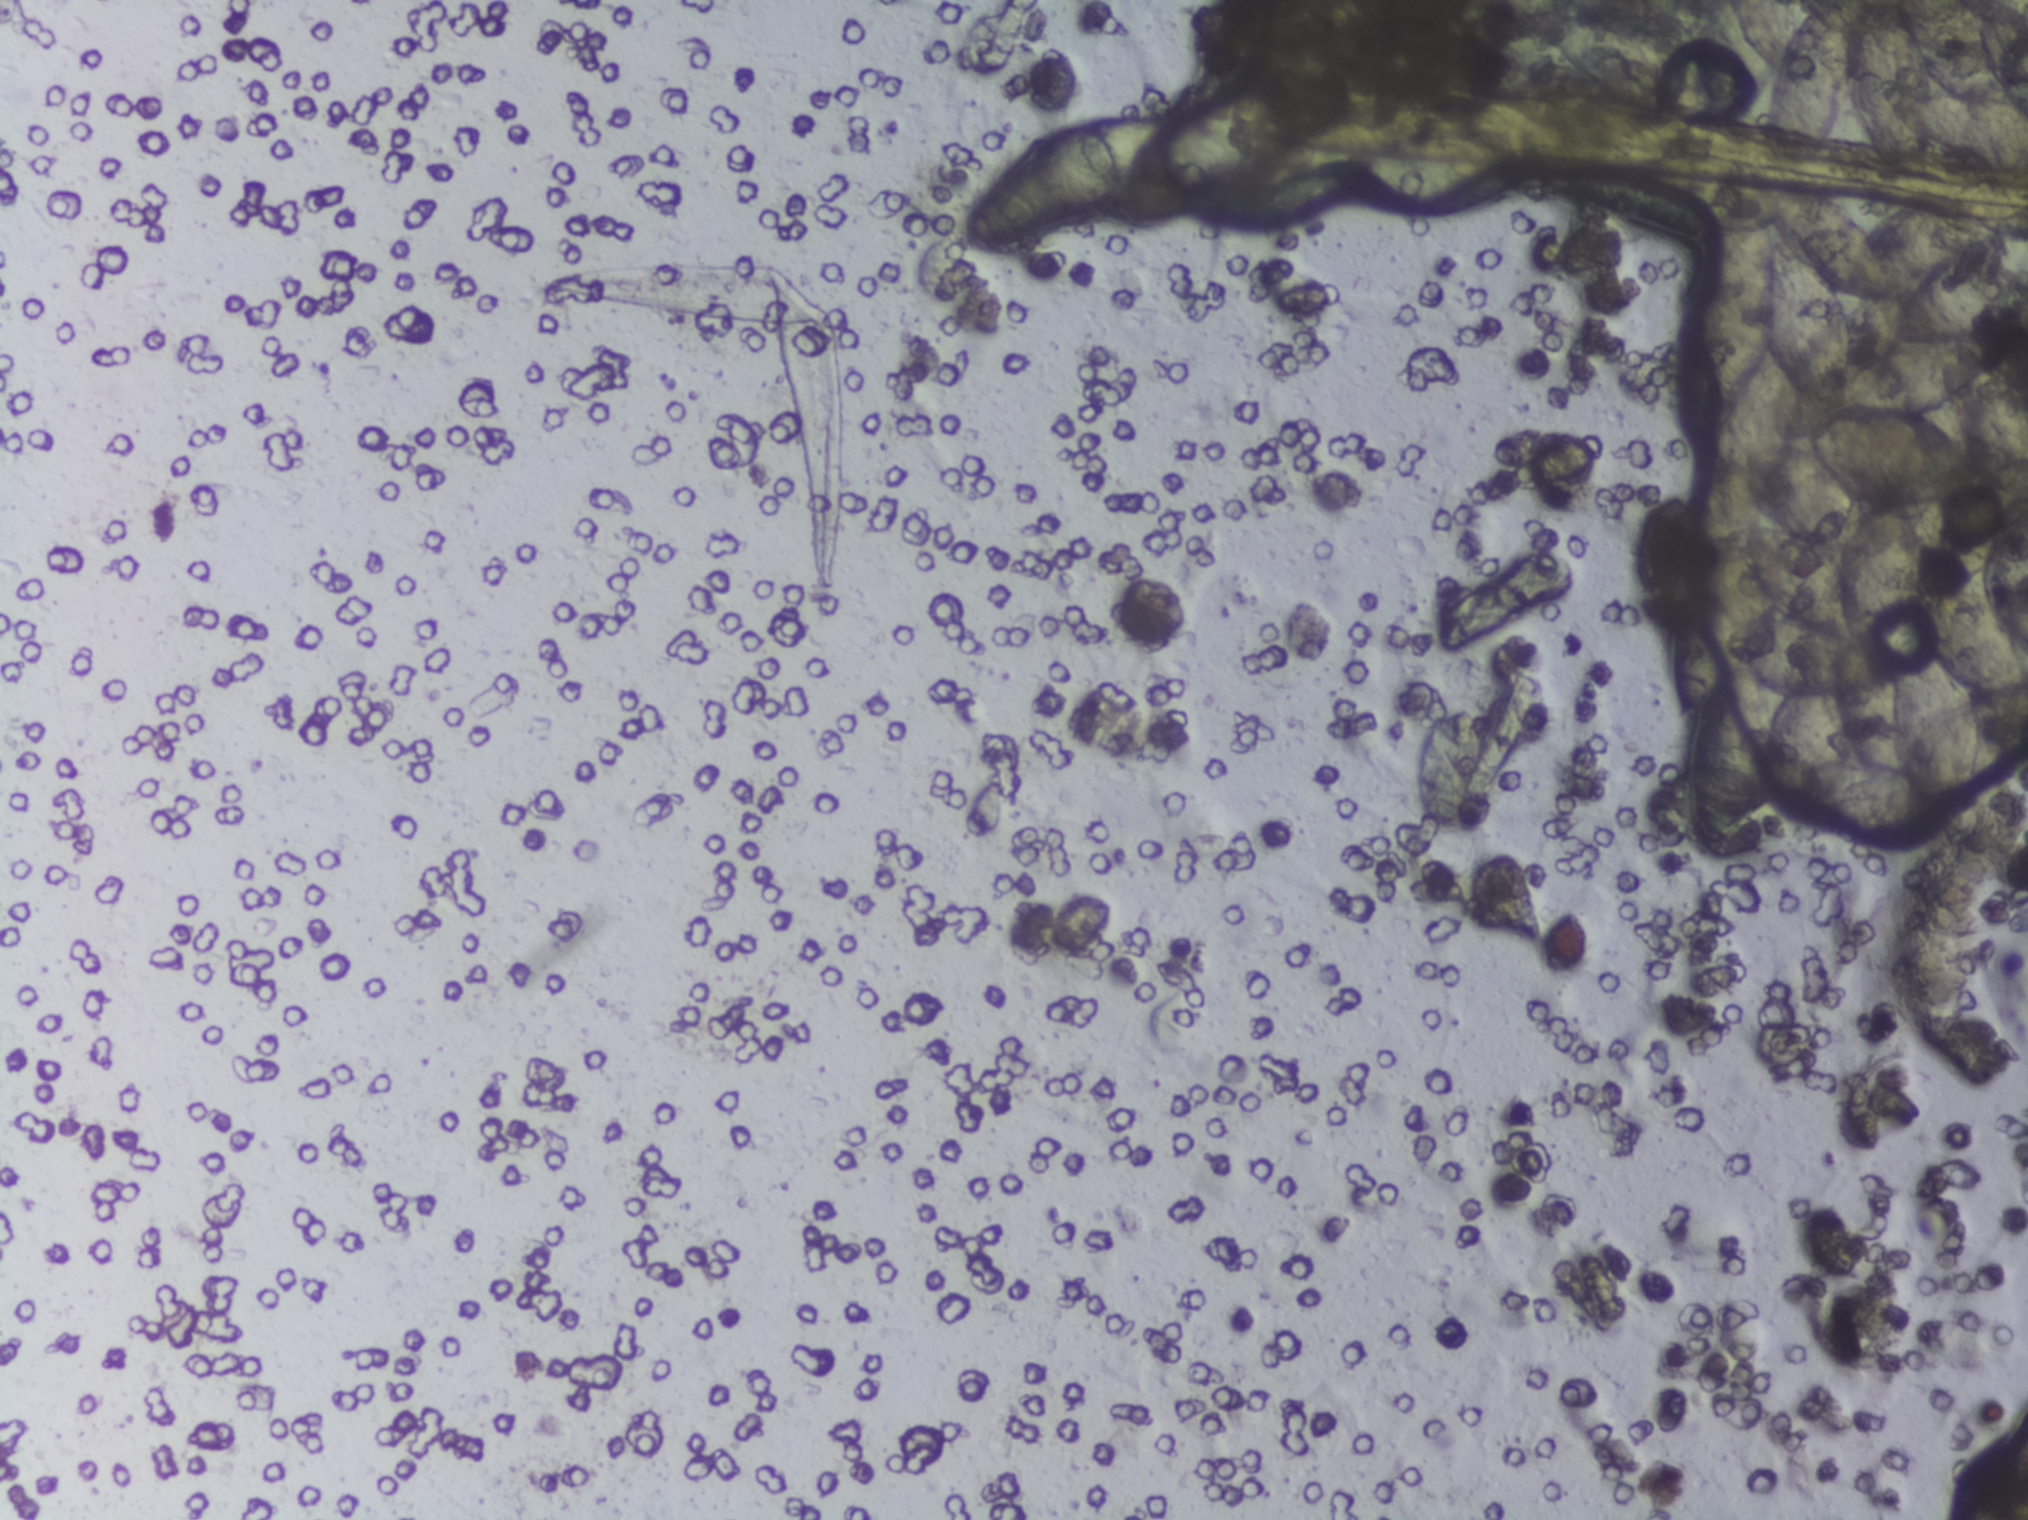
Photograph from an automated digital microscope: urine filter membrane, 4× objective.
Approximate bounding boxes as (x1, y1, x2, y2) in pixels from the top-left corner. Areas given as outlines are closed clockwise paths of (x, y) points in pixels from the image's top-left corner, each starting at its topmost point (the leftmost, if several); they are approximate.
Schistosoma eggs are outlined in four areas of this image, listed from left to right: box (959, 73, 1529, 256) (a cluster of eggs); box (1417, 704, 1480, 831); outline (1559, 0), (2027, 0), (2027, 183), (1967, 172), (1931, 146), (1925, 174), (1916, 182), (1881, 174), (1860, 130), (1850, 78), (1843, 79), (1840, 123), (1825, 155), (1802, 170), (1781, 170), (1774, 160), (1769, 109), (1777, 75), (1727, 123), (1705, 120), (1692, 105), (1654, 108), (1608, 90), (1582, 98), (1514, 98), (1479, 95), (1448, 80), (1446, 66), (1475, 38), (1519, 14), (1568, 11) (a cluster of eggs; reaching the top and right edges of the frame); outline (1738, 173), (1799, 177), (1822, 186), (1867, 225), (1896, 204), (1946, 201), (1987, 216), (1996, 231), (1998, 217), (2027, 204), (2027, 322), (2004, 333), (2000, 361), (2027, 386), (2027, 695), (1989, 699), (1968, 690), (1978, 767), (1968, 790), (1965, 834), (1959, 837), (1940, 830), (1923, 845), (1884, 850), (1826, 825), (1809, 832), (1783, 814), (1767, 788), (1720, 837), (1696, 837), (1688, 825), (1691, 750), (1701, 717), (1685, 727), (1677, 723), (1666, 647), (1673, 586), (1693, 549), (1694, 500), (1708, 452), (1687, 445), (1681, 434), (1681, 350), (1699, 277), (1733, 194), (1729, 182) (a cluster of eggs; reaching the right edge of the frame). Eggs that touch can end up inside the same outlined area.